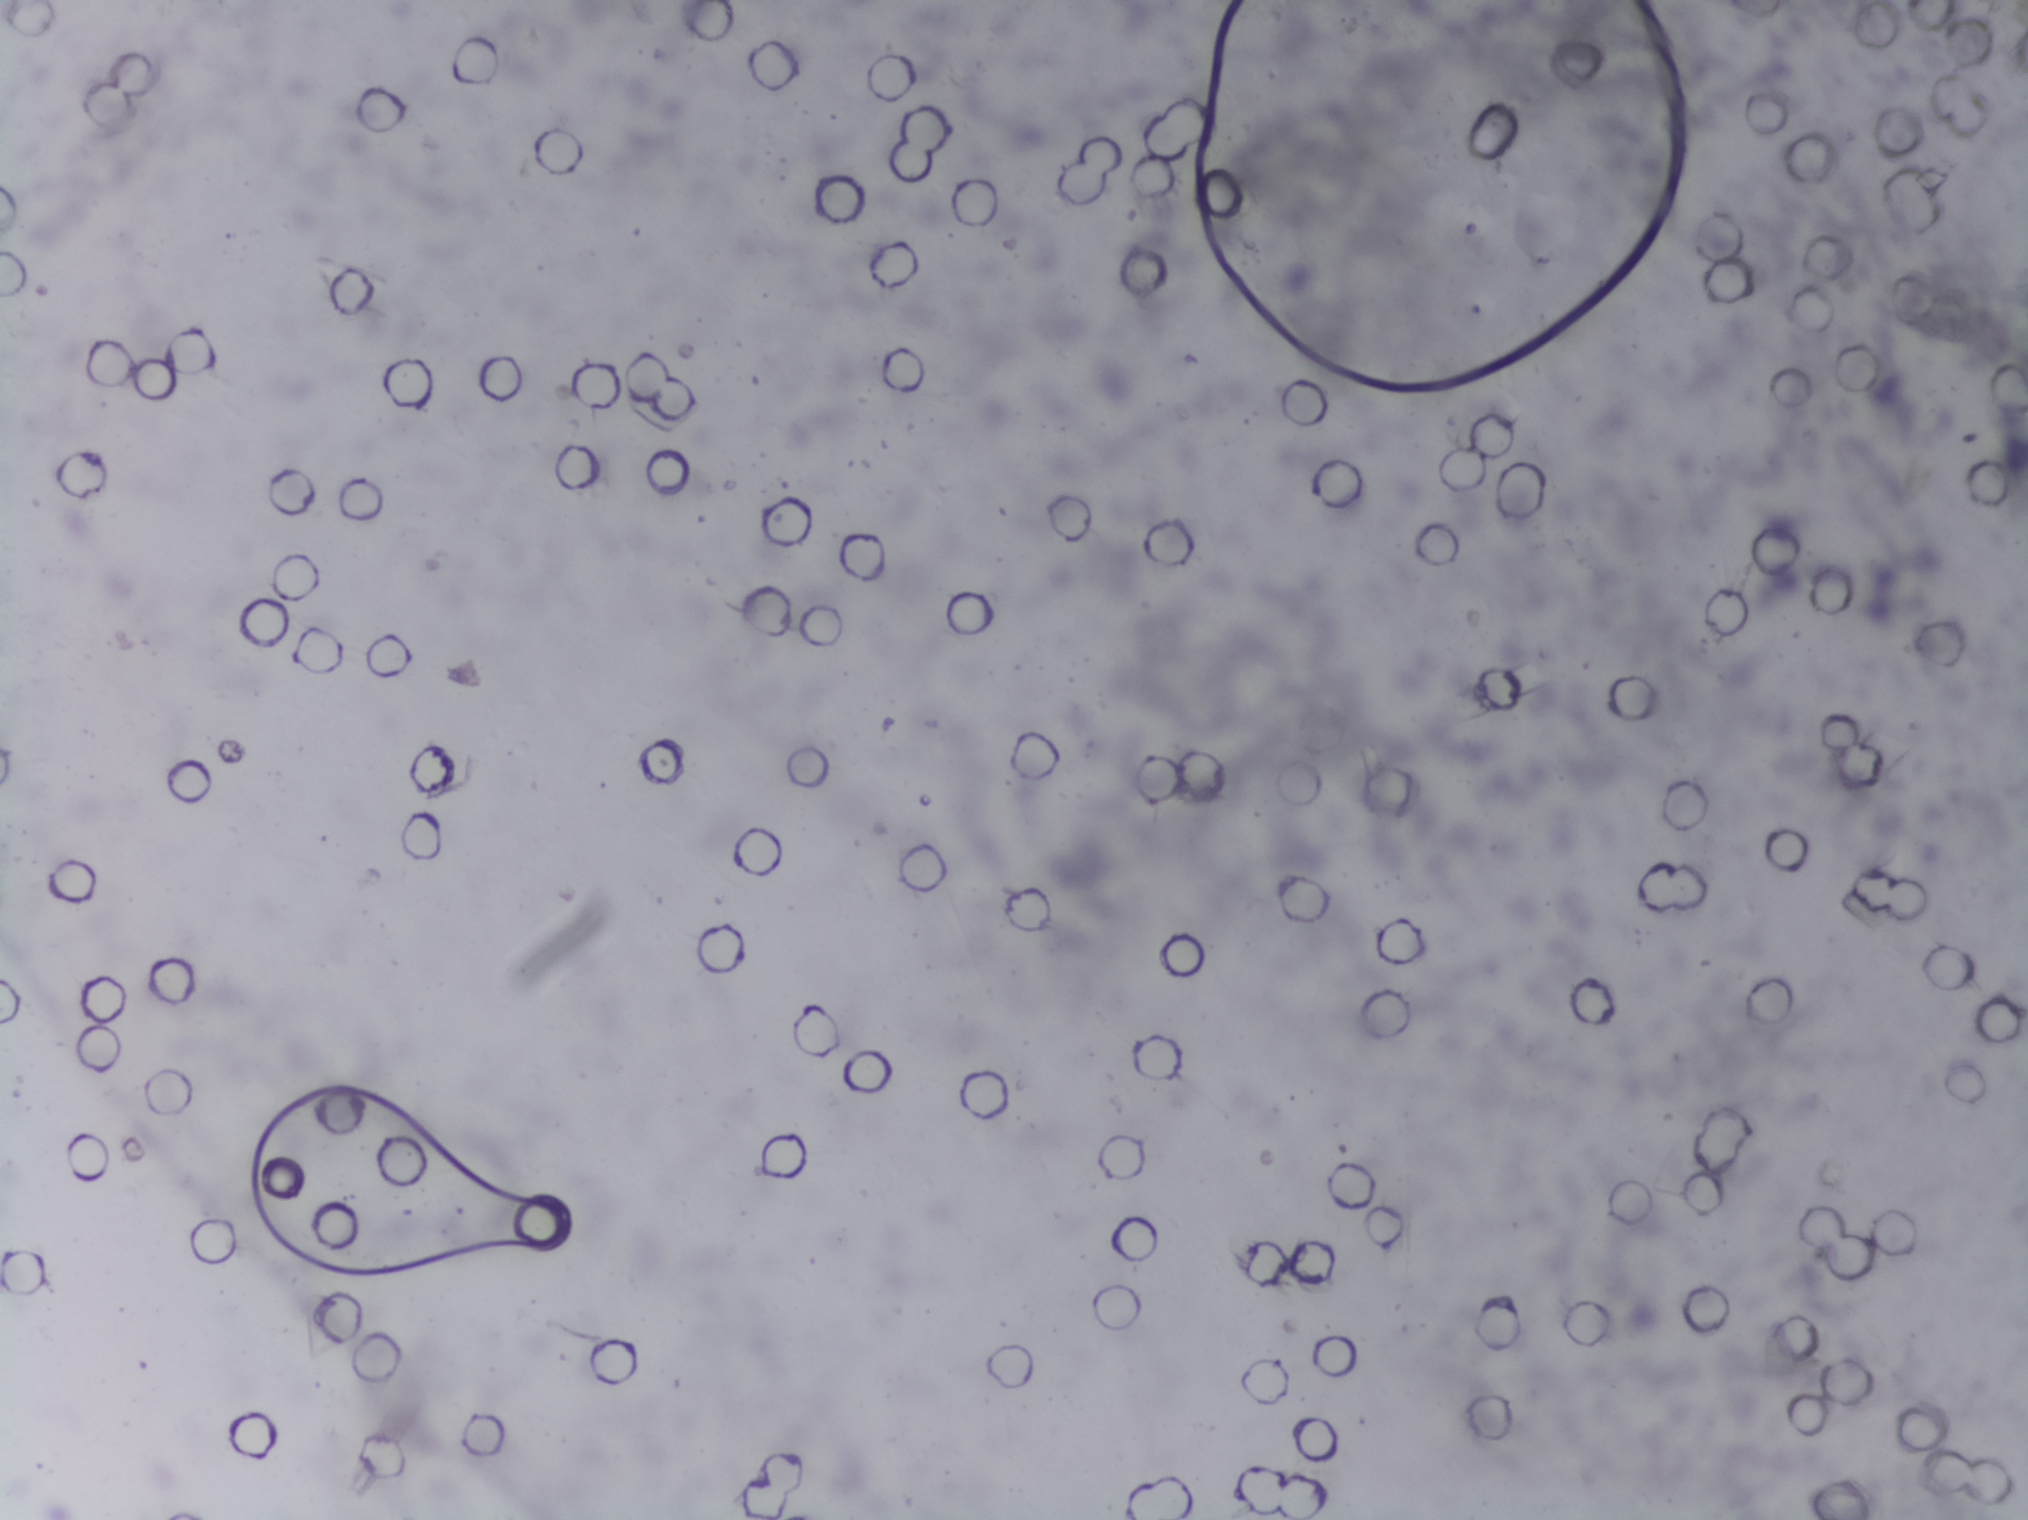
One field of view of a urine filter membrane, 4× objective, 2028 × 1520 pixels. The field of view is about 1.5 mm × 1.1 mm.
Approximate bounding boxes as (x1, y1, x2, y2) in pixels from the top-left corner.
The expert annotation outlines no Schistosoma egg in this image.